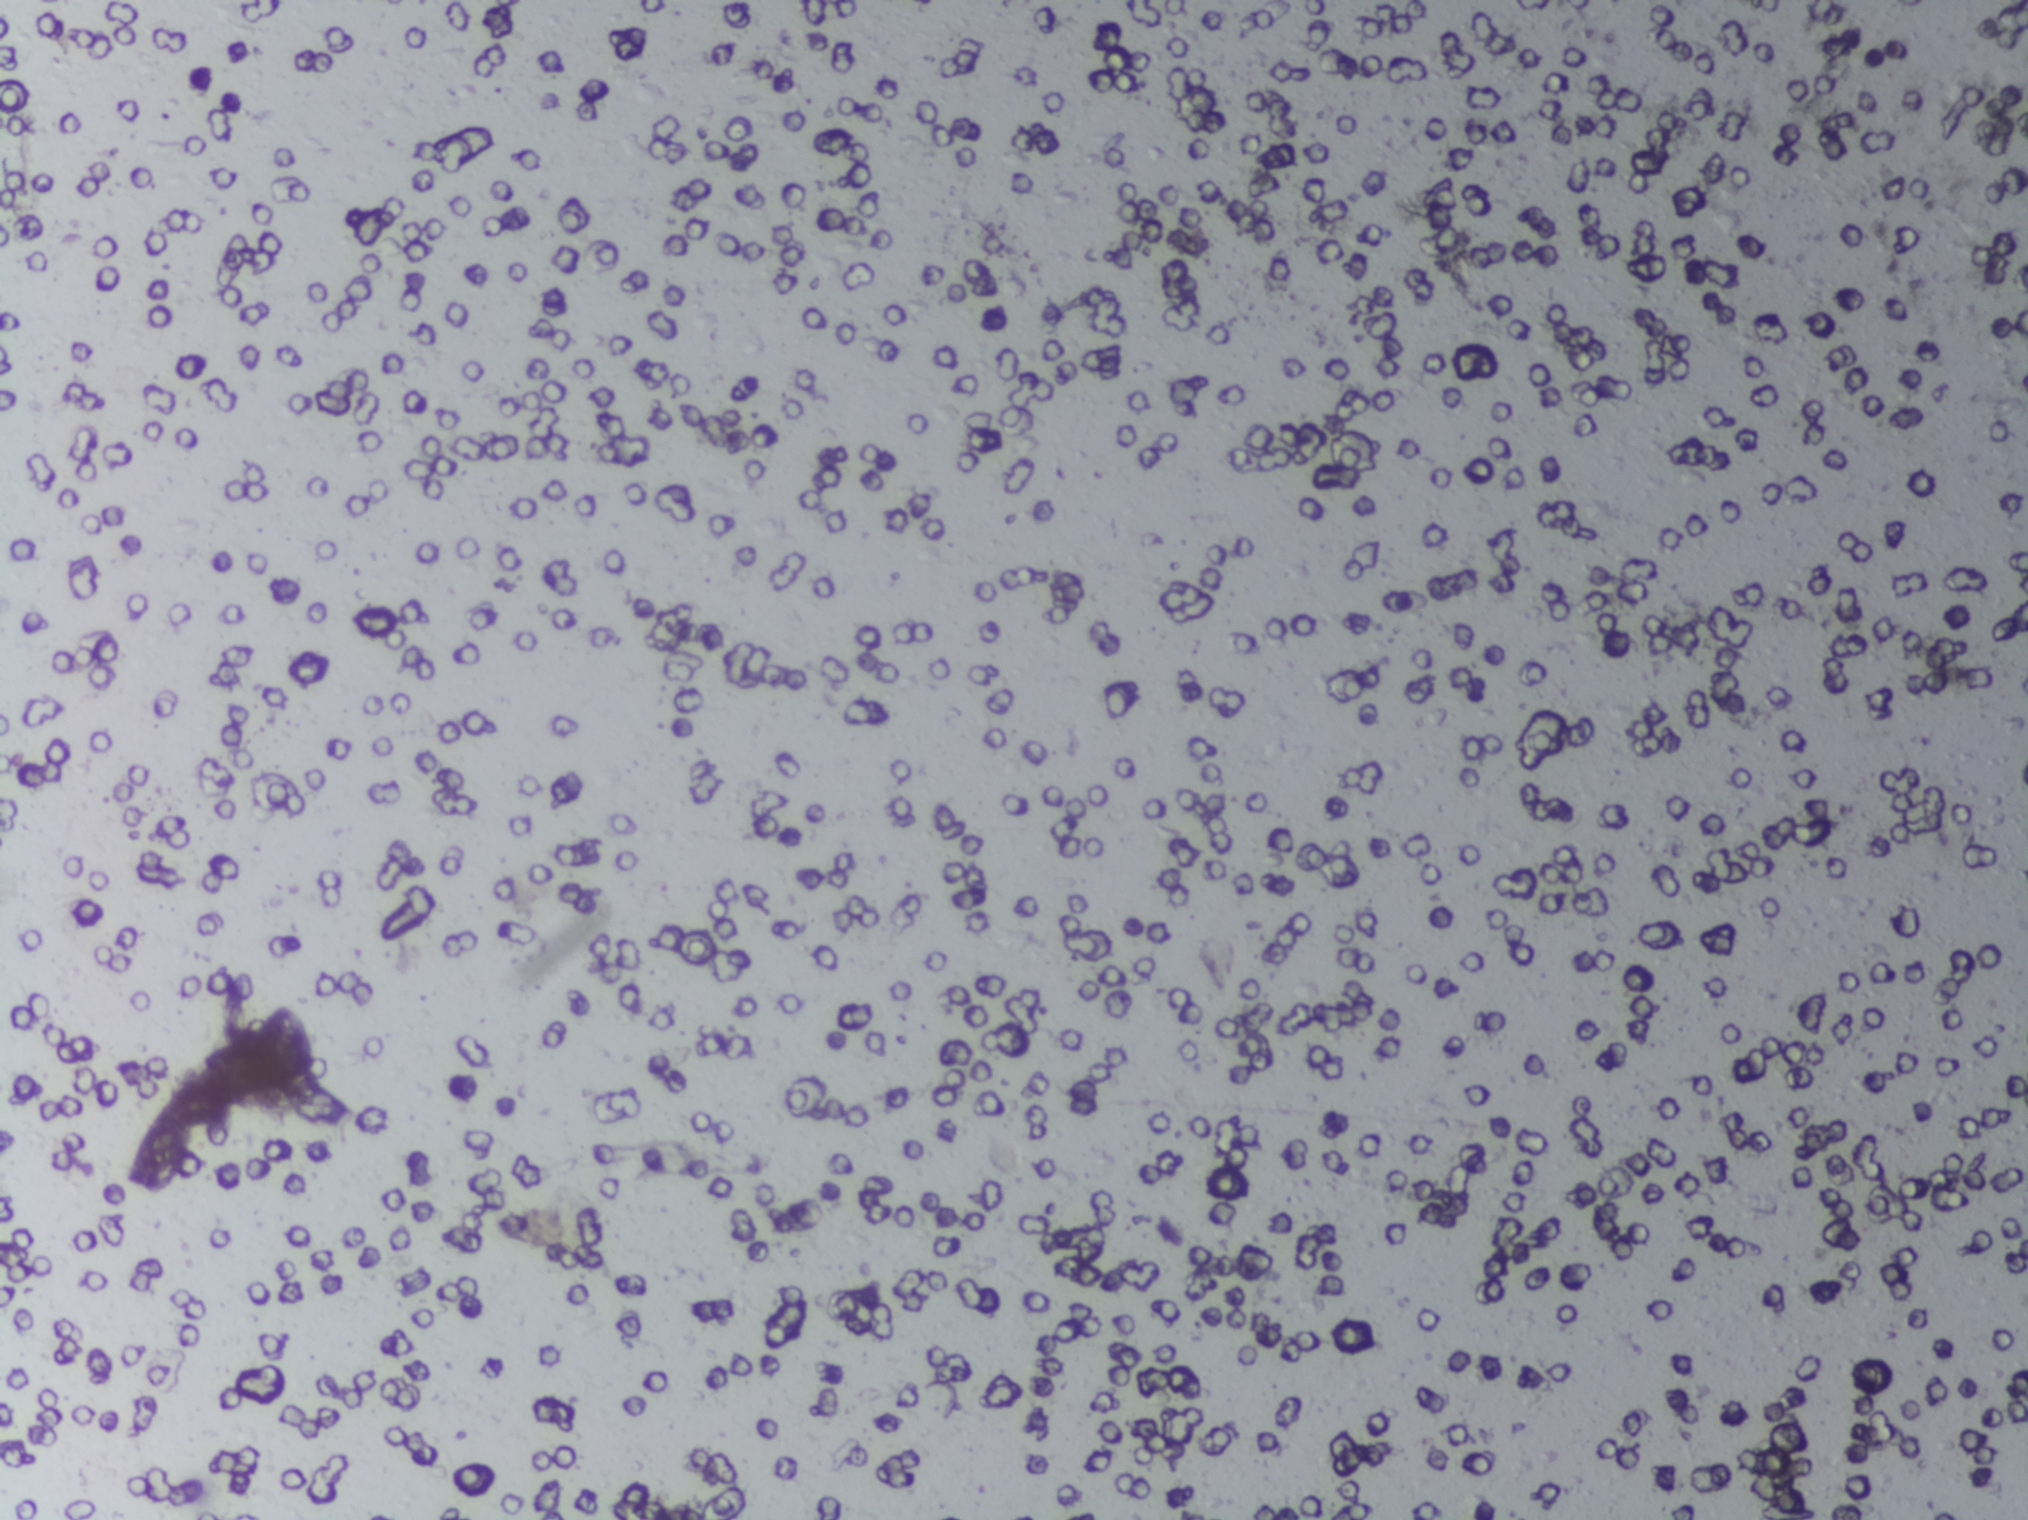
One field of view of a urine filter membrane, 4× objective, 2028 × 1520 pixels.
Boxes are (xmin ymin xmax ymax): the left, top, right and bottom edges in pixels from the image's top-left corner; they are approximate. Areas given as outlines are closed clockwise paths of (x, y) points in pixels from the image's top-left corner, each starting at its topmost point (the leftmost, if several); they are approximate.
No Schistosoma egg is outlined in this image's expert annotation.